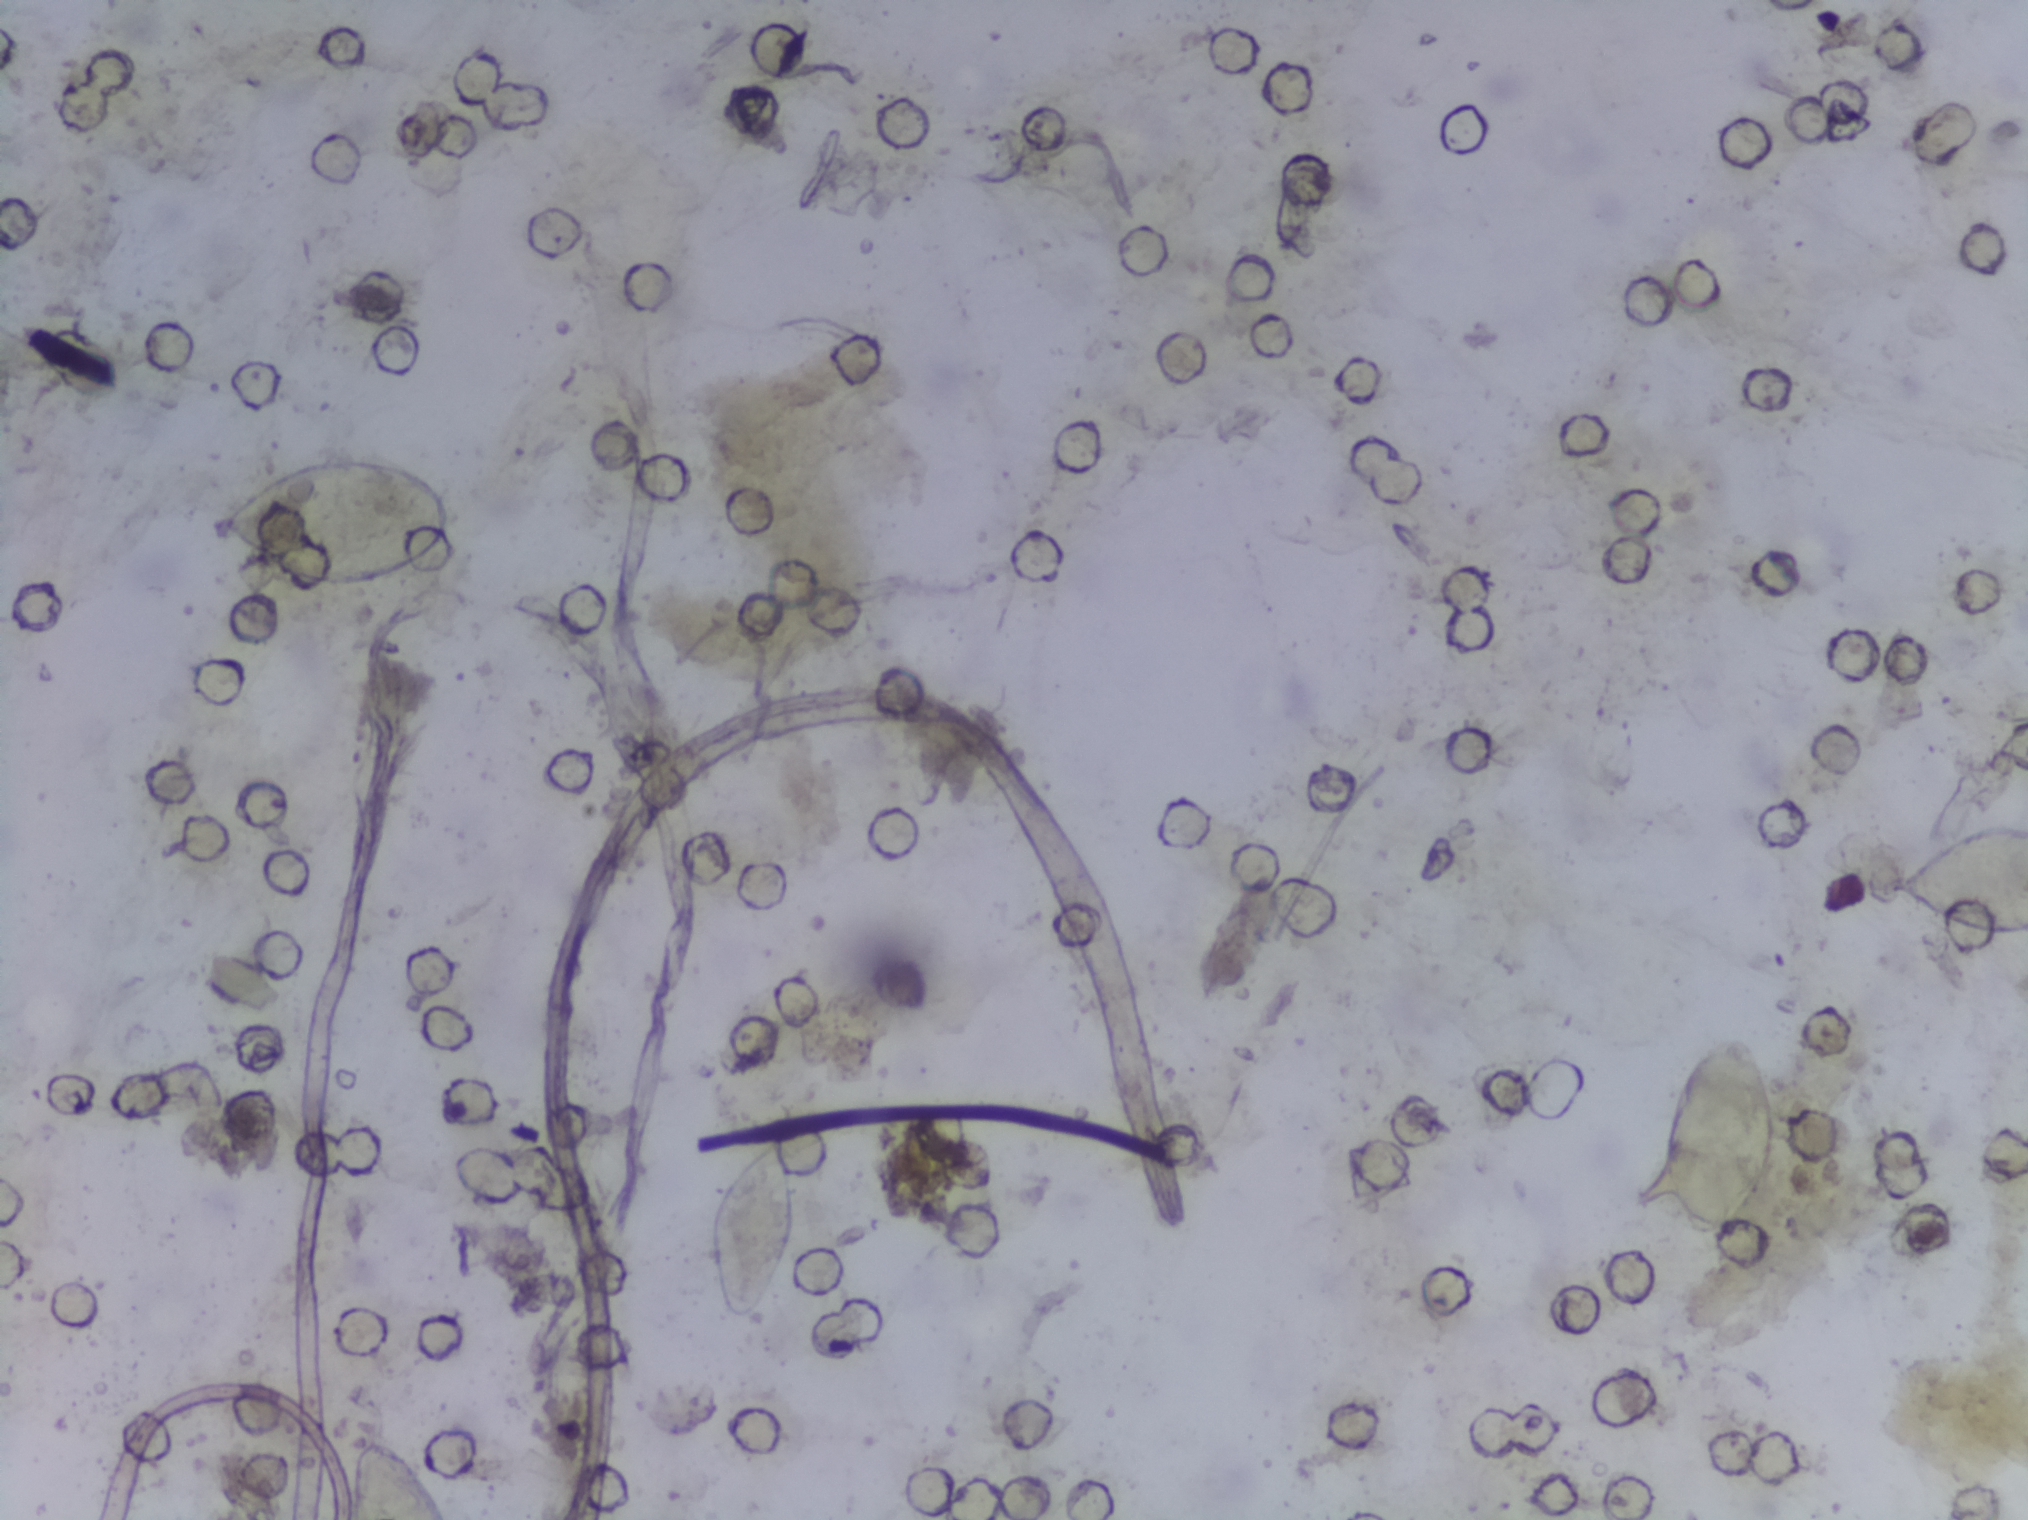
Photograph from an automated digital microscope: urine filter membrane, 4× objective.
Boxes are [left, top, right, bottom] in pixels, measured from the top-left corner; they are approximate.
Schistosoma eggs, outlined areas: [210, 448, 455, 595]; [344, 1432, 445, 1519] (reaching the bottom edge of the frame); [704, 1130, 799, 1327]; [1628, 1024, 1779, 1247]; [1880, 820, 2027, 937] (reaching the right edge of the frame). An outlined area can hold more than one egg.